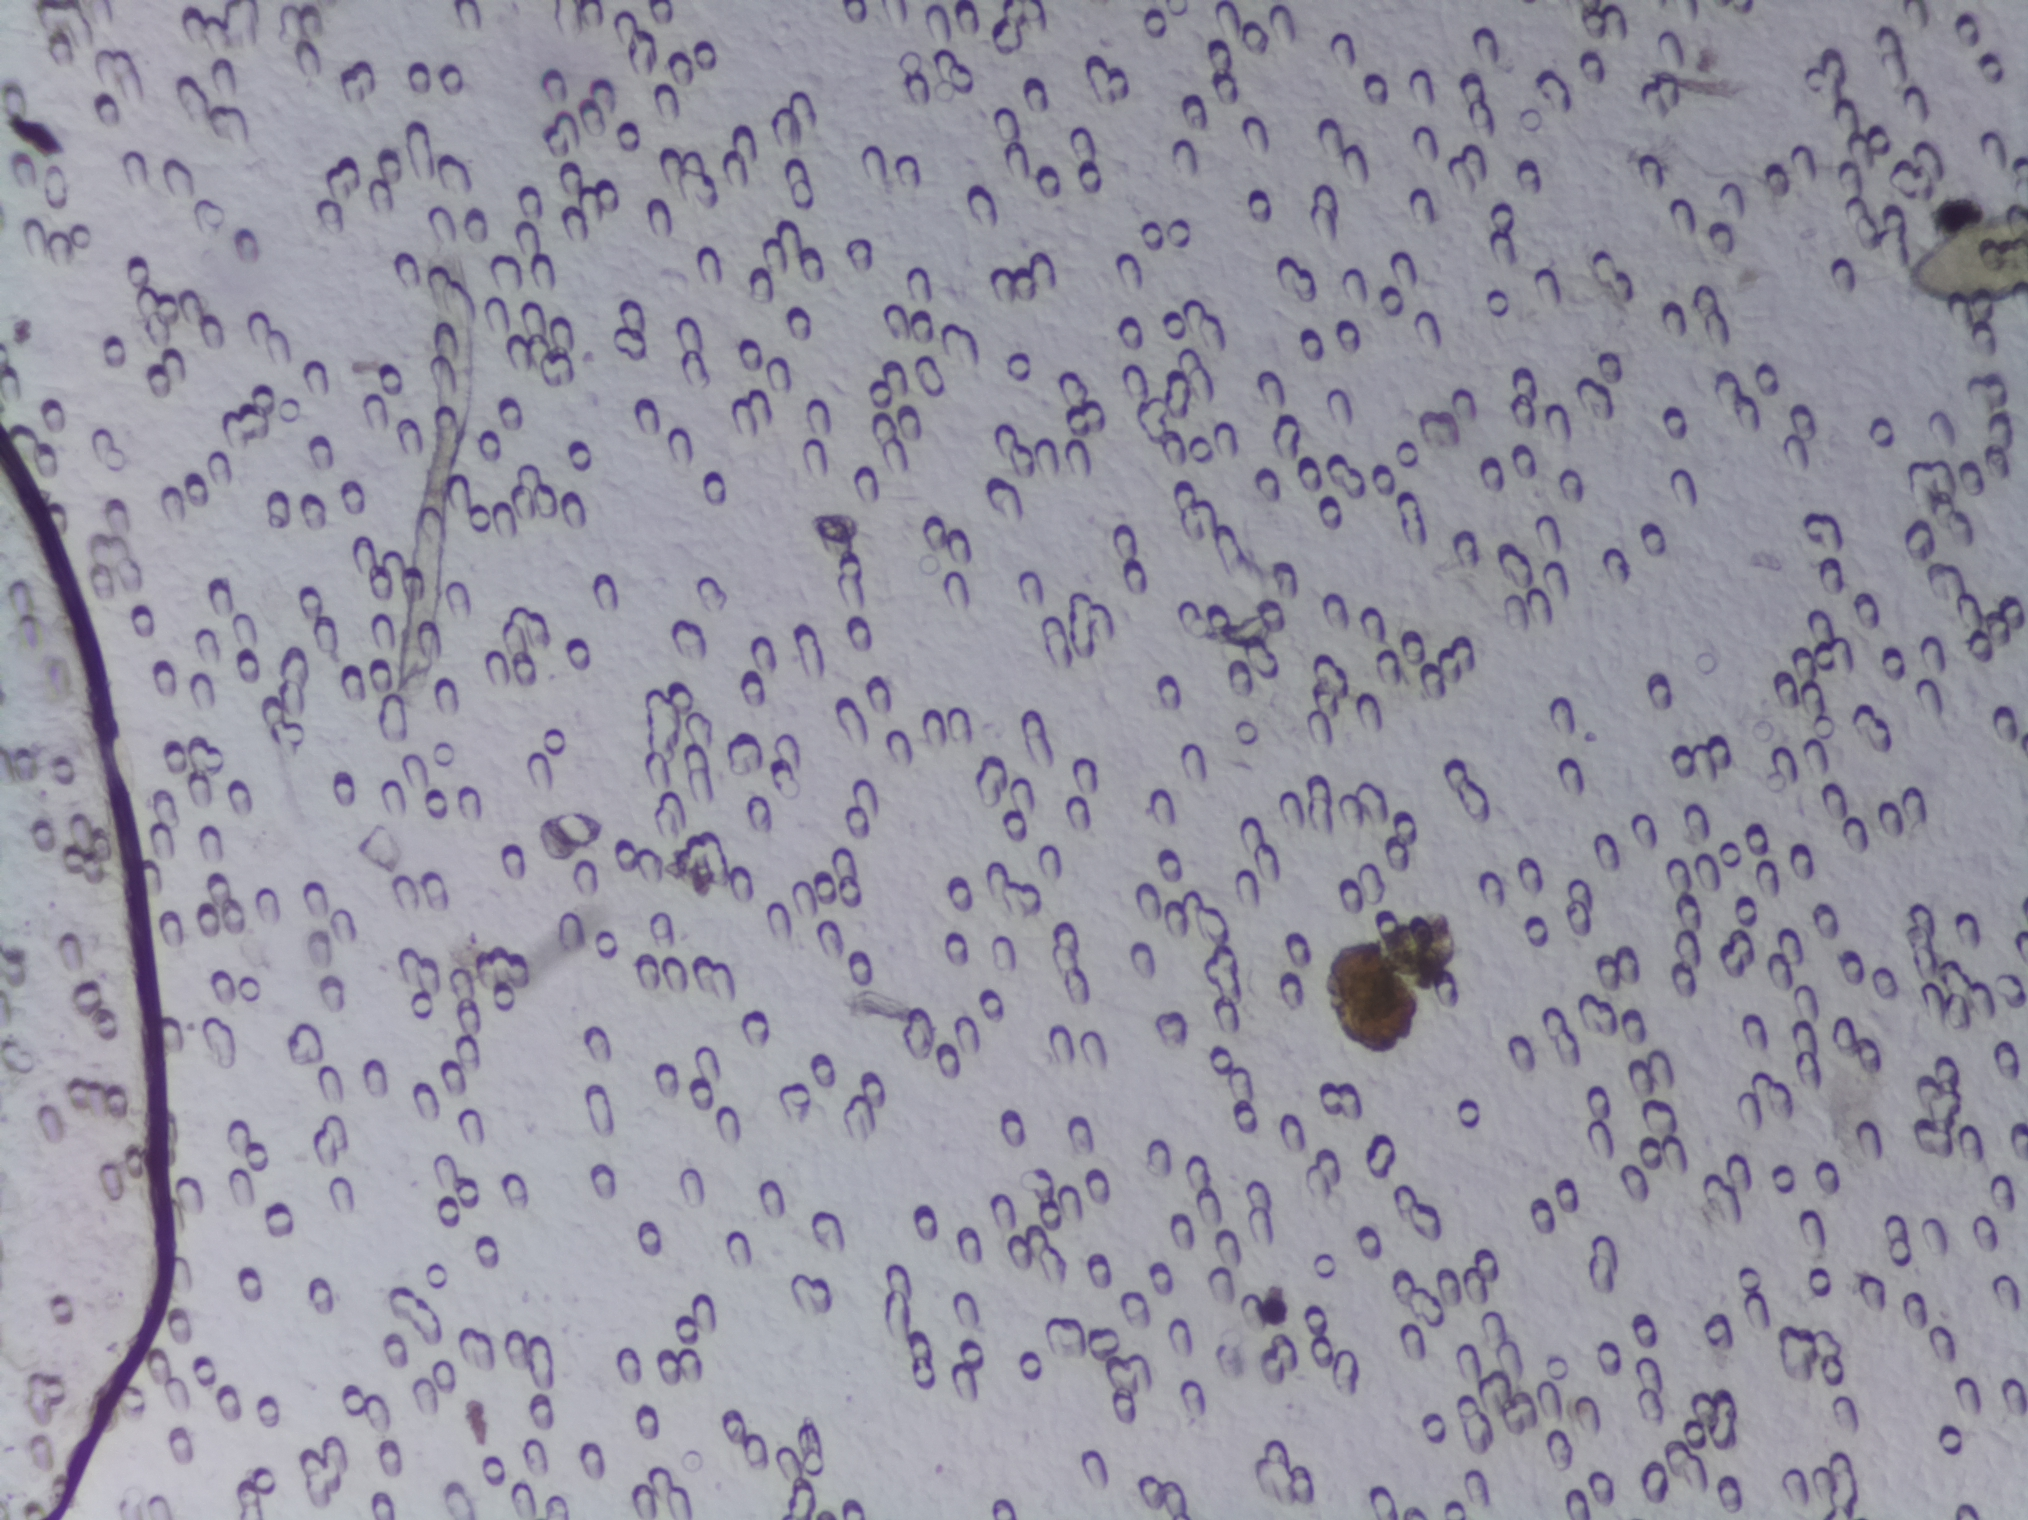
Urine filtration membrane under a 4× objective, photographed by an automated digital microscope.
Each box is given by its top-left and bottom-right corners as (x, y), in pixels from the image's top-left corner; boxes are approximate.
Areas outlined as Schistosoma eggs:
1. top-left (1895, 206), bottom-right (2024, 306)
Eggs that touch can end up inside the same outlined area. A marked egg may occasionally be S. mansoni rather than S. haematobium.